Urine filtration membrane under a 4× objective, photographed by an automated digital microscope.
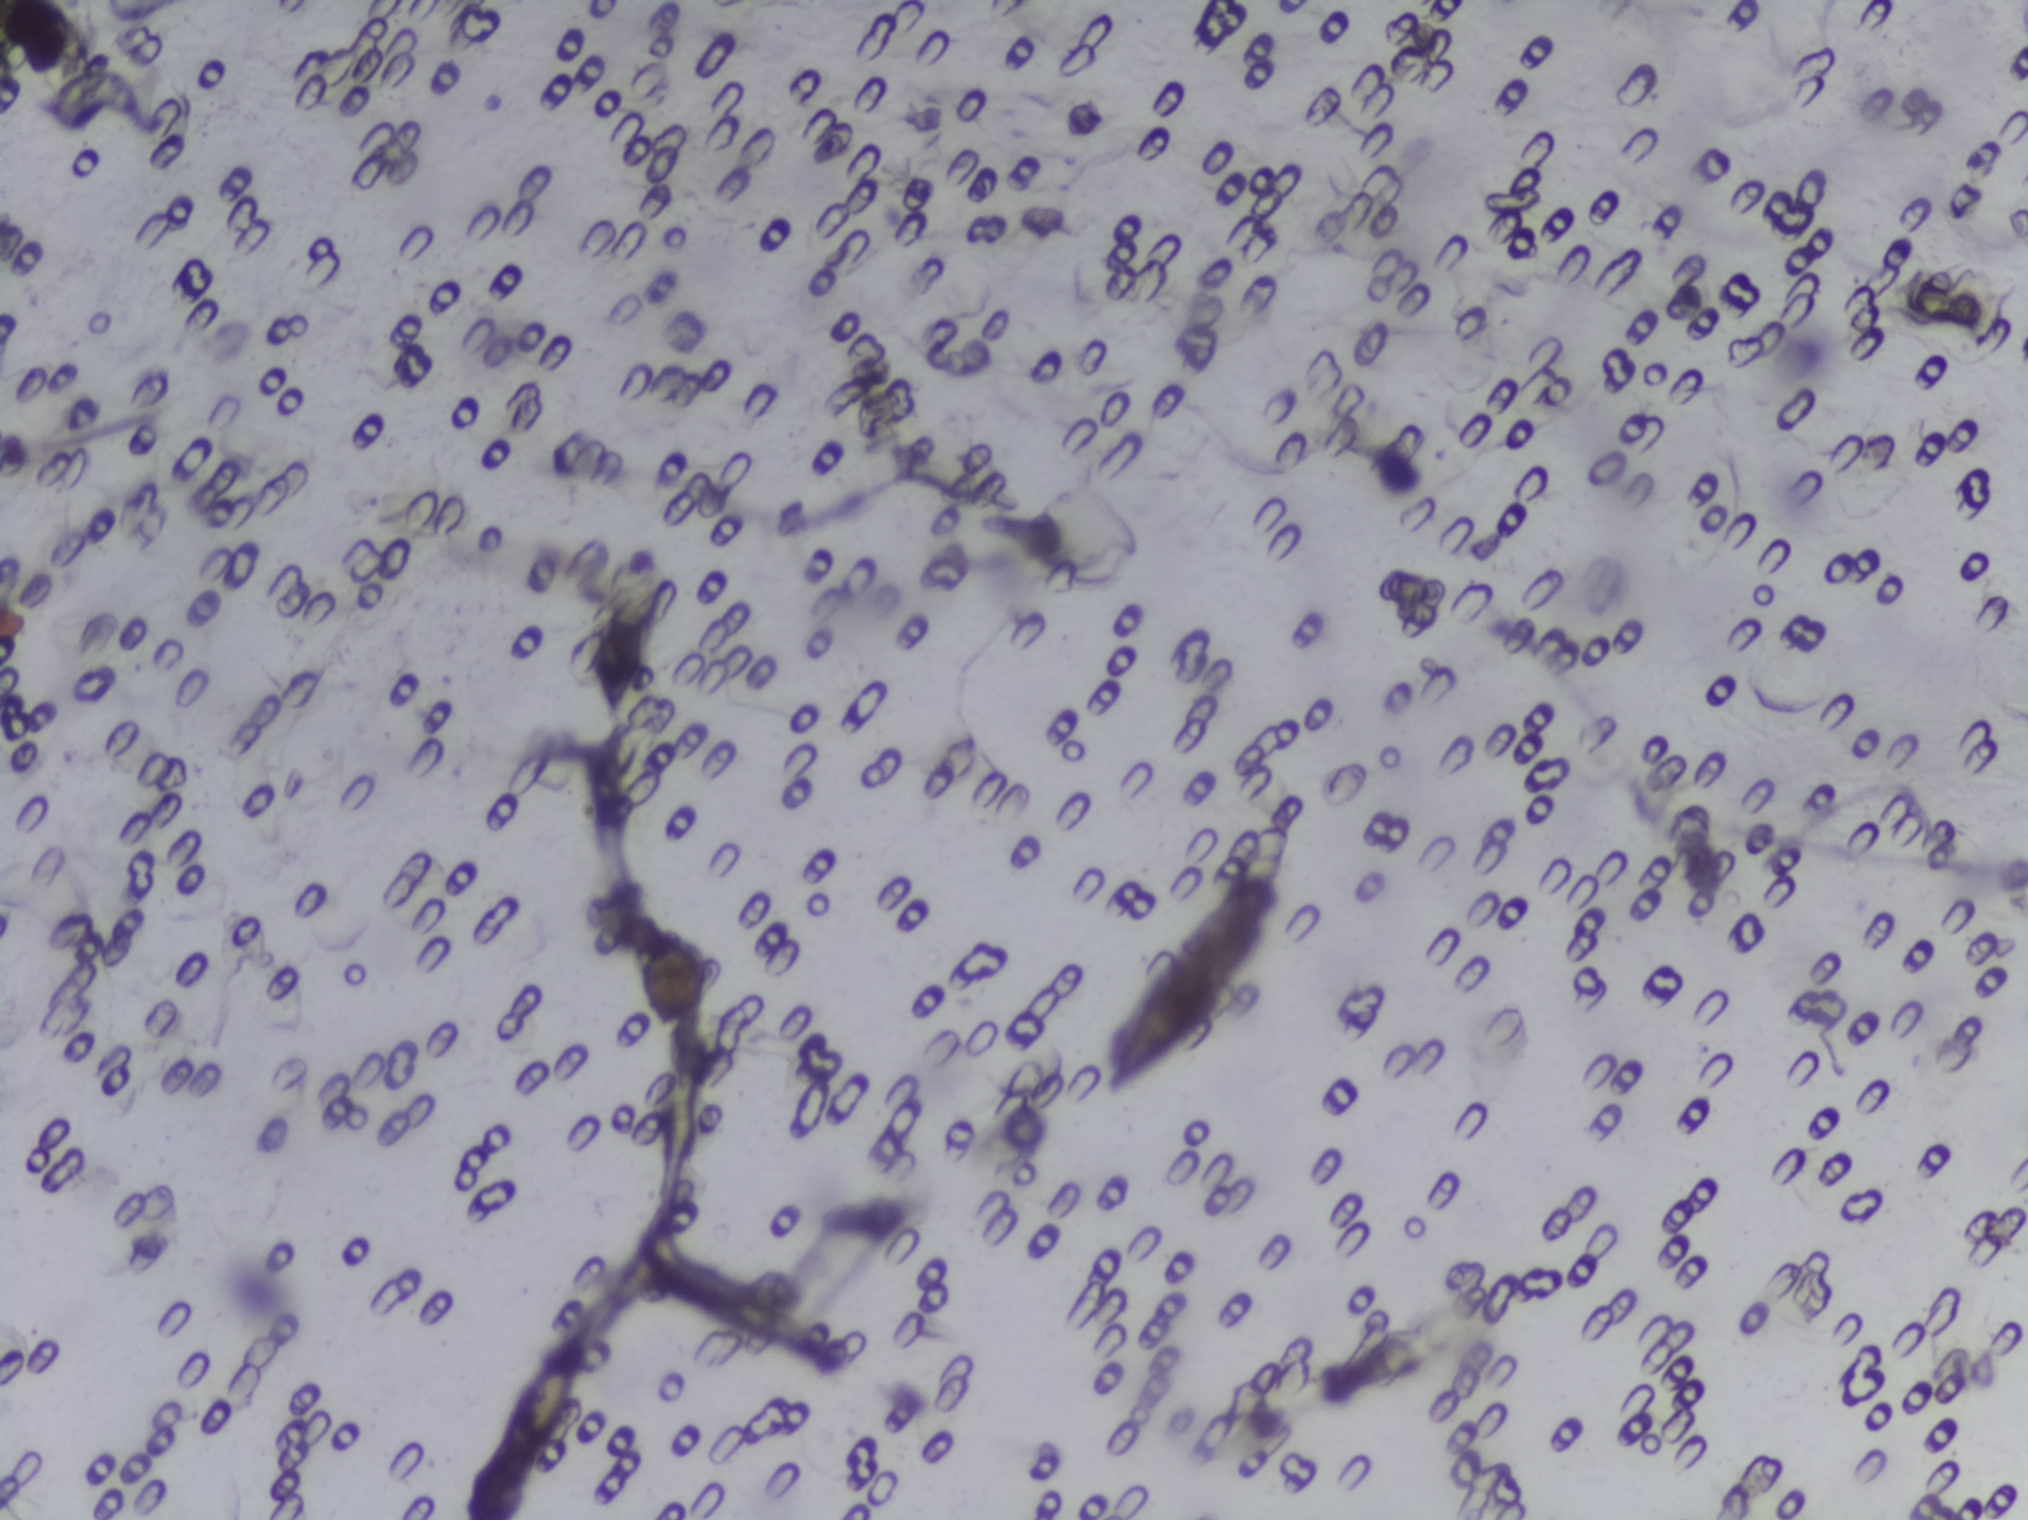
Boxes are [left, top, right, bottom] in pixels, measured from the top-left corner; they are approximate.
The expert annotation outlines no Schistosoma egg in this image.